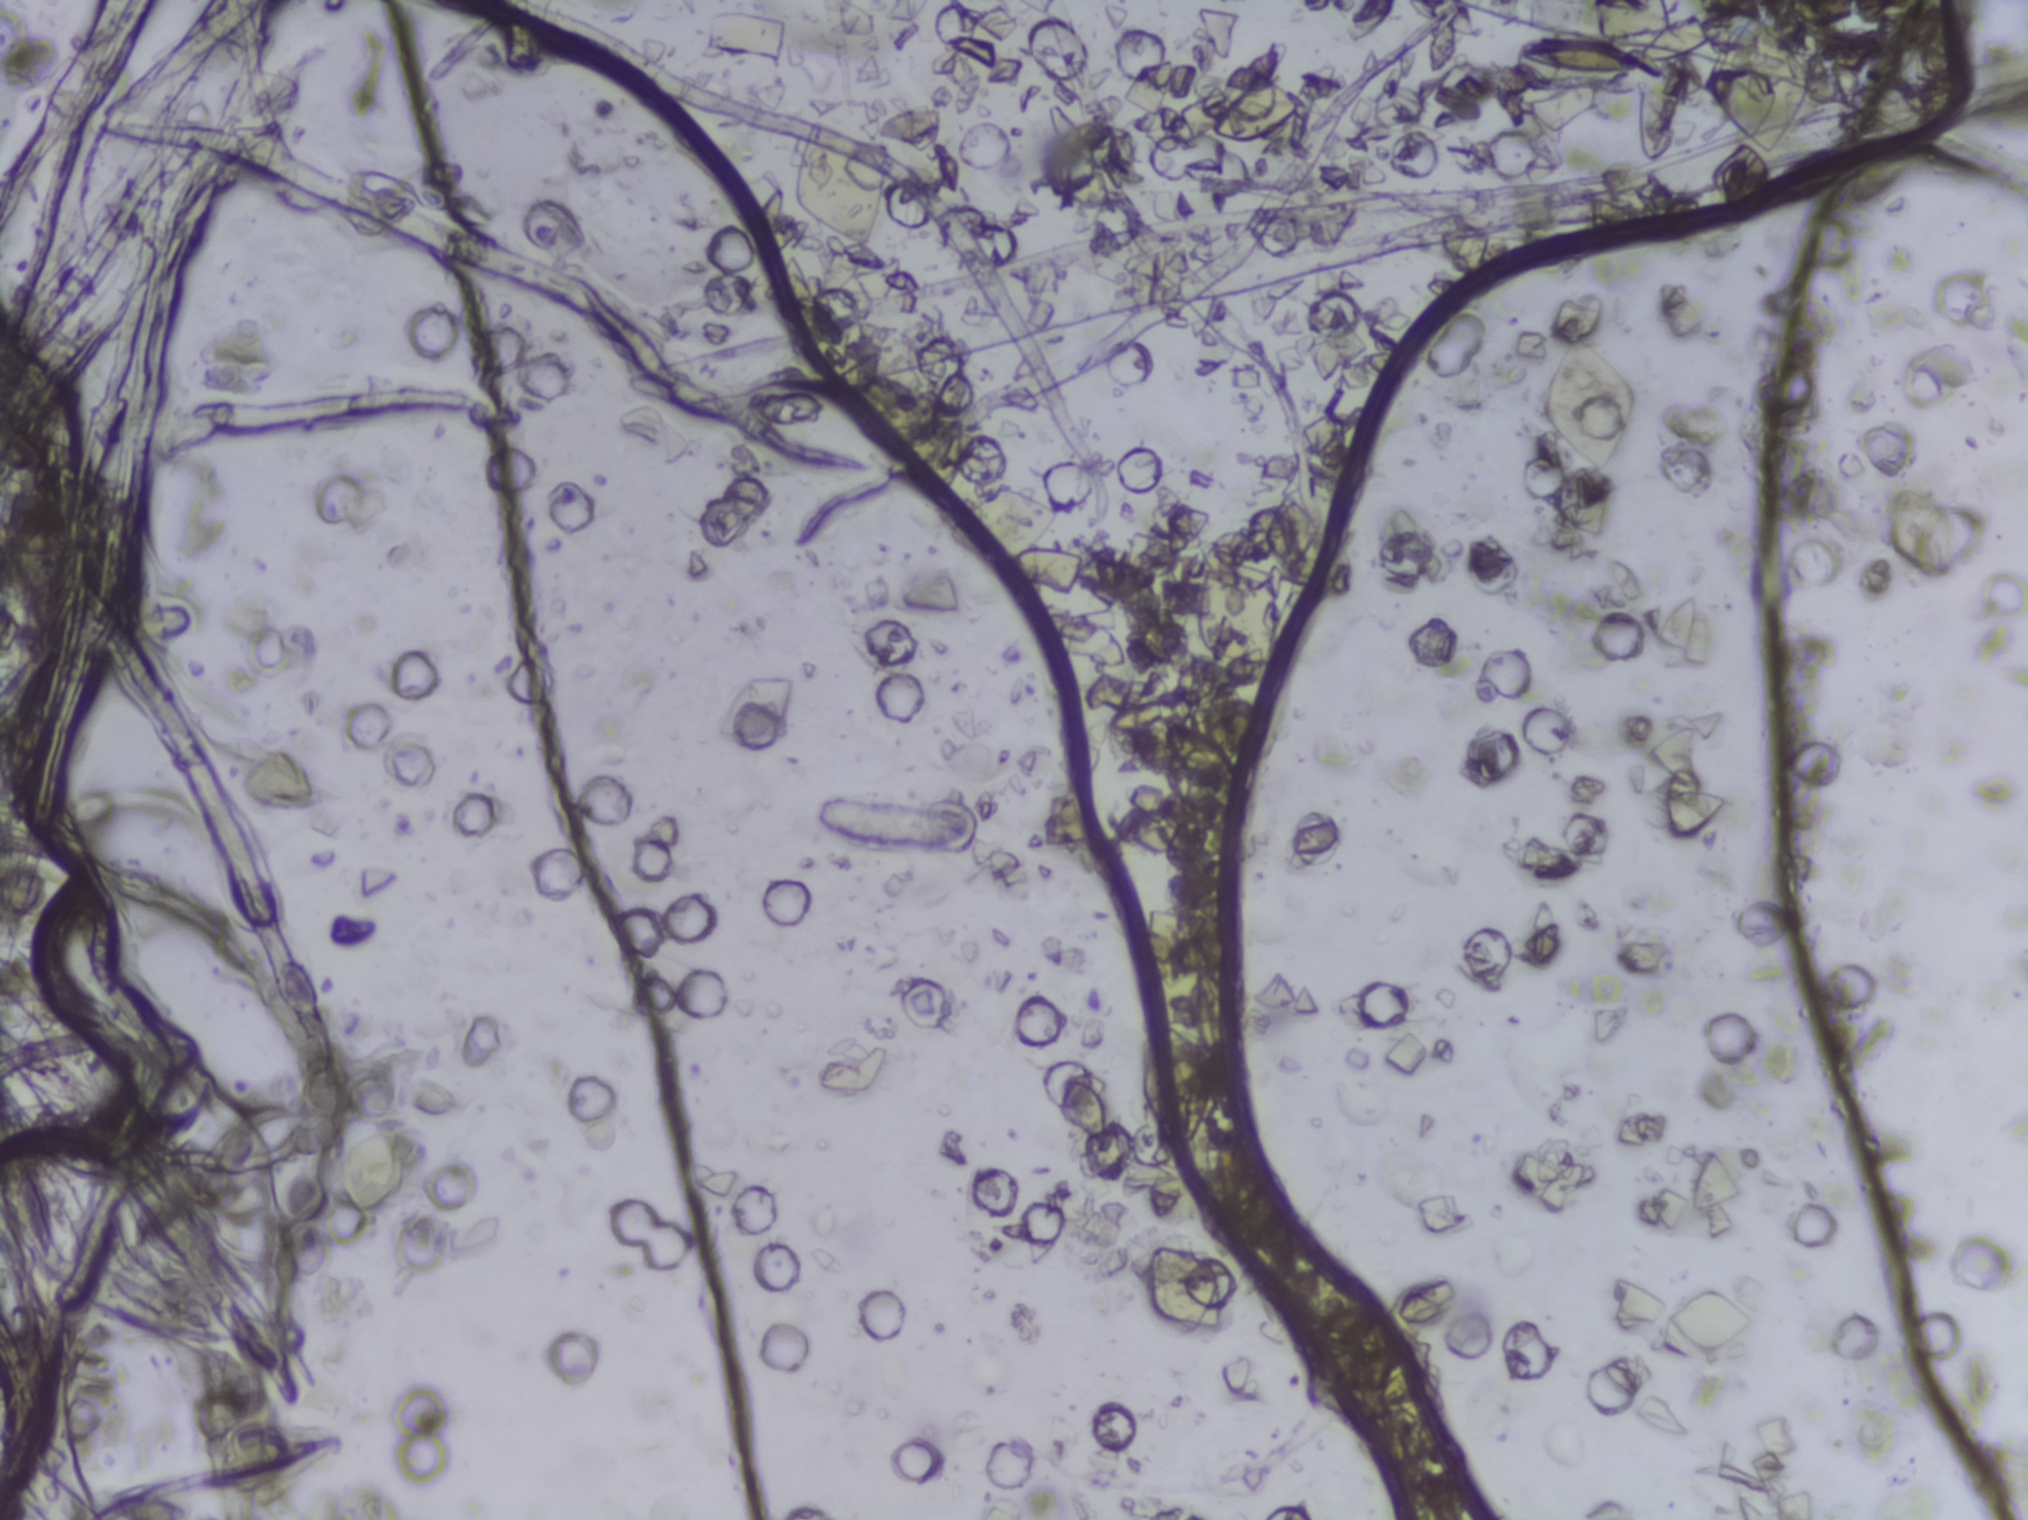
Photograph from an automated digital microscope: urine filter membrane, 4× objective. Field of view: about 1.5 mm wide and 1.1 mm high.
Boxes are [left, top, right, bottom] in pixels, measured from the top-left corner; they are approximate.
The expert annotation outlines no Schistosoma egg in this image.